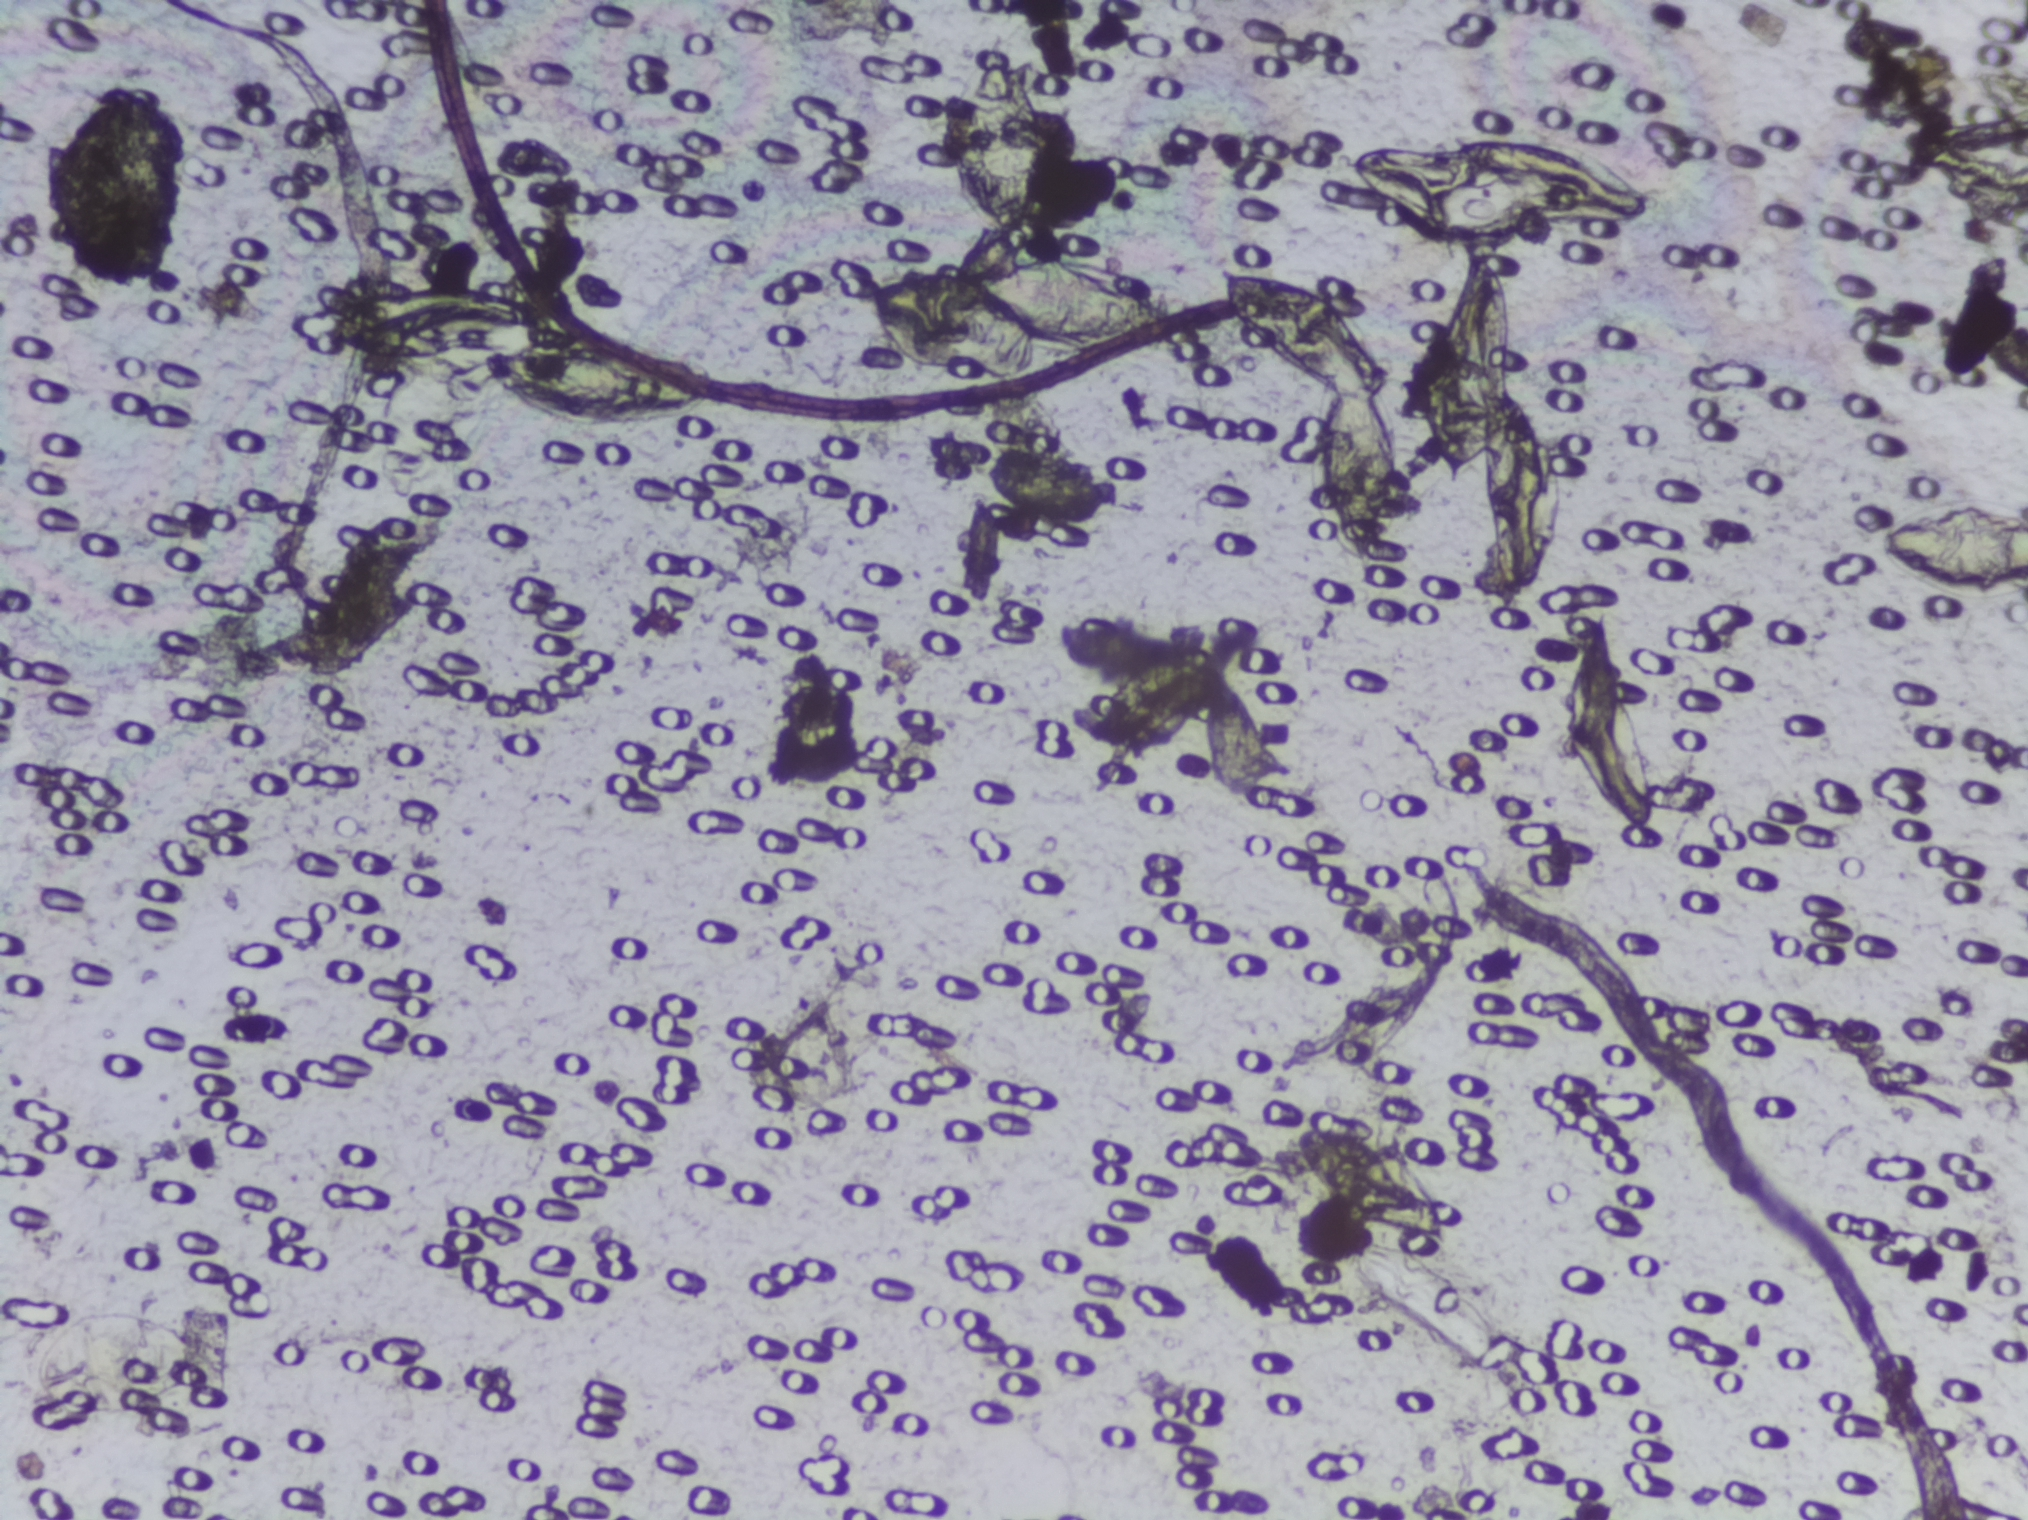
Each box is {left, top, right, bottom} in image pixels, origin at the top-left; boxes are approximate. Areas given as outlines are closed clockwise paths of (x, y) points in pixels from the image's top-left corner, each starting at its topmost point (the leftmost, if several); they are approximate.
Schistosoma egg areas, outlined: box {482, 333, 721, 432}; outline (1002, 42), (1044, 42), (1081, 88), (1079, 204), (1063, 223), (1013, 243), (1101, 249), (1156, 291), (1169, 291), (1169, 319), (1190, 336), (1190, 351), (1144, 353), (1130, 369), (1093, 369), (1049, 351), (1048, 364), (1035, 374), (1017, 374), (987, 396), (959, 396), (957, 391), (979, 390), (882, 337), (884, 350), (864, 332), (881, 336), (846, 297), (846, 272), (854, 262), (948, 265), (953, 252), (981, 243), (948, 181), (948, 141), (958, 92), (974, 60) (a cluster of eggs); box {910, 381, 936, 390}; box {1207, 249, 1398, 560}; box {1289, 1111, 1462, 1260}; outline (1448, 126), (1591, 136), (1628, 152), (1657, 184), (1657, 217), (1617, 241), (1582, 251), (1512, 252), (1517, 276), (1538, 305), (1538, 346), (1525, 404), (1564, 487), (1572, 531), (1572, 566), (1564, 581), (1523, 594), (1514, 610), (1502, 608), (1481, 557), (1481, 474), (1475, 470), (1464, 484), (1455, 484), (1418, 429), (1423, 326), (1462, 280), (1468, 252), (1394, 246), (1356, 201), (1331, 197), (1333, 178), (1349, 156), (1375, 152), (1397, 133) (a cluster of eggs); box {1551, 613, 1663, 842}; box {1876, 500, 2027, 599} (reaching the right edge of the frame); box {1884, 43, 2027, 206} (reaching the right edge of the frame). Marked pixels, not the boxes and the outlines around them: about 7.7% of the image. Eggs that touch can end up inside the same outlined area.
Urine filter membrane photographed through a 4× microscope objective.